Urine filter membrane photographed through a 4× microscope objective.
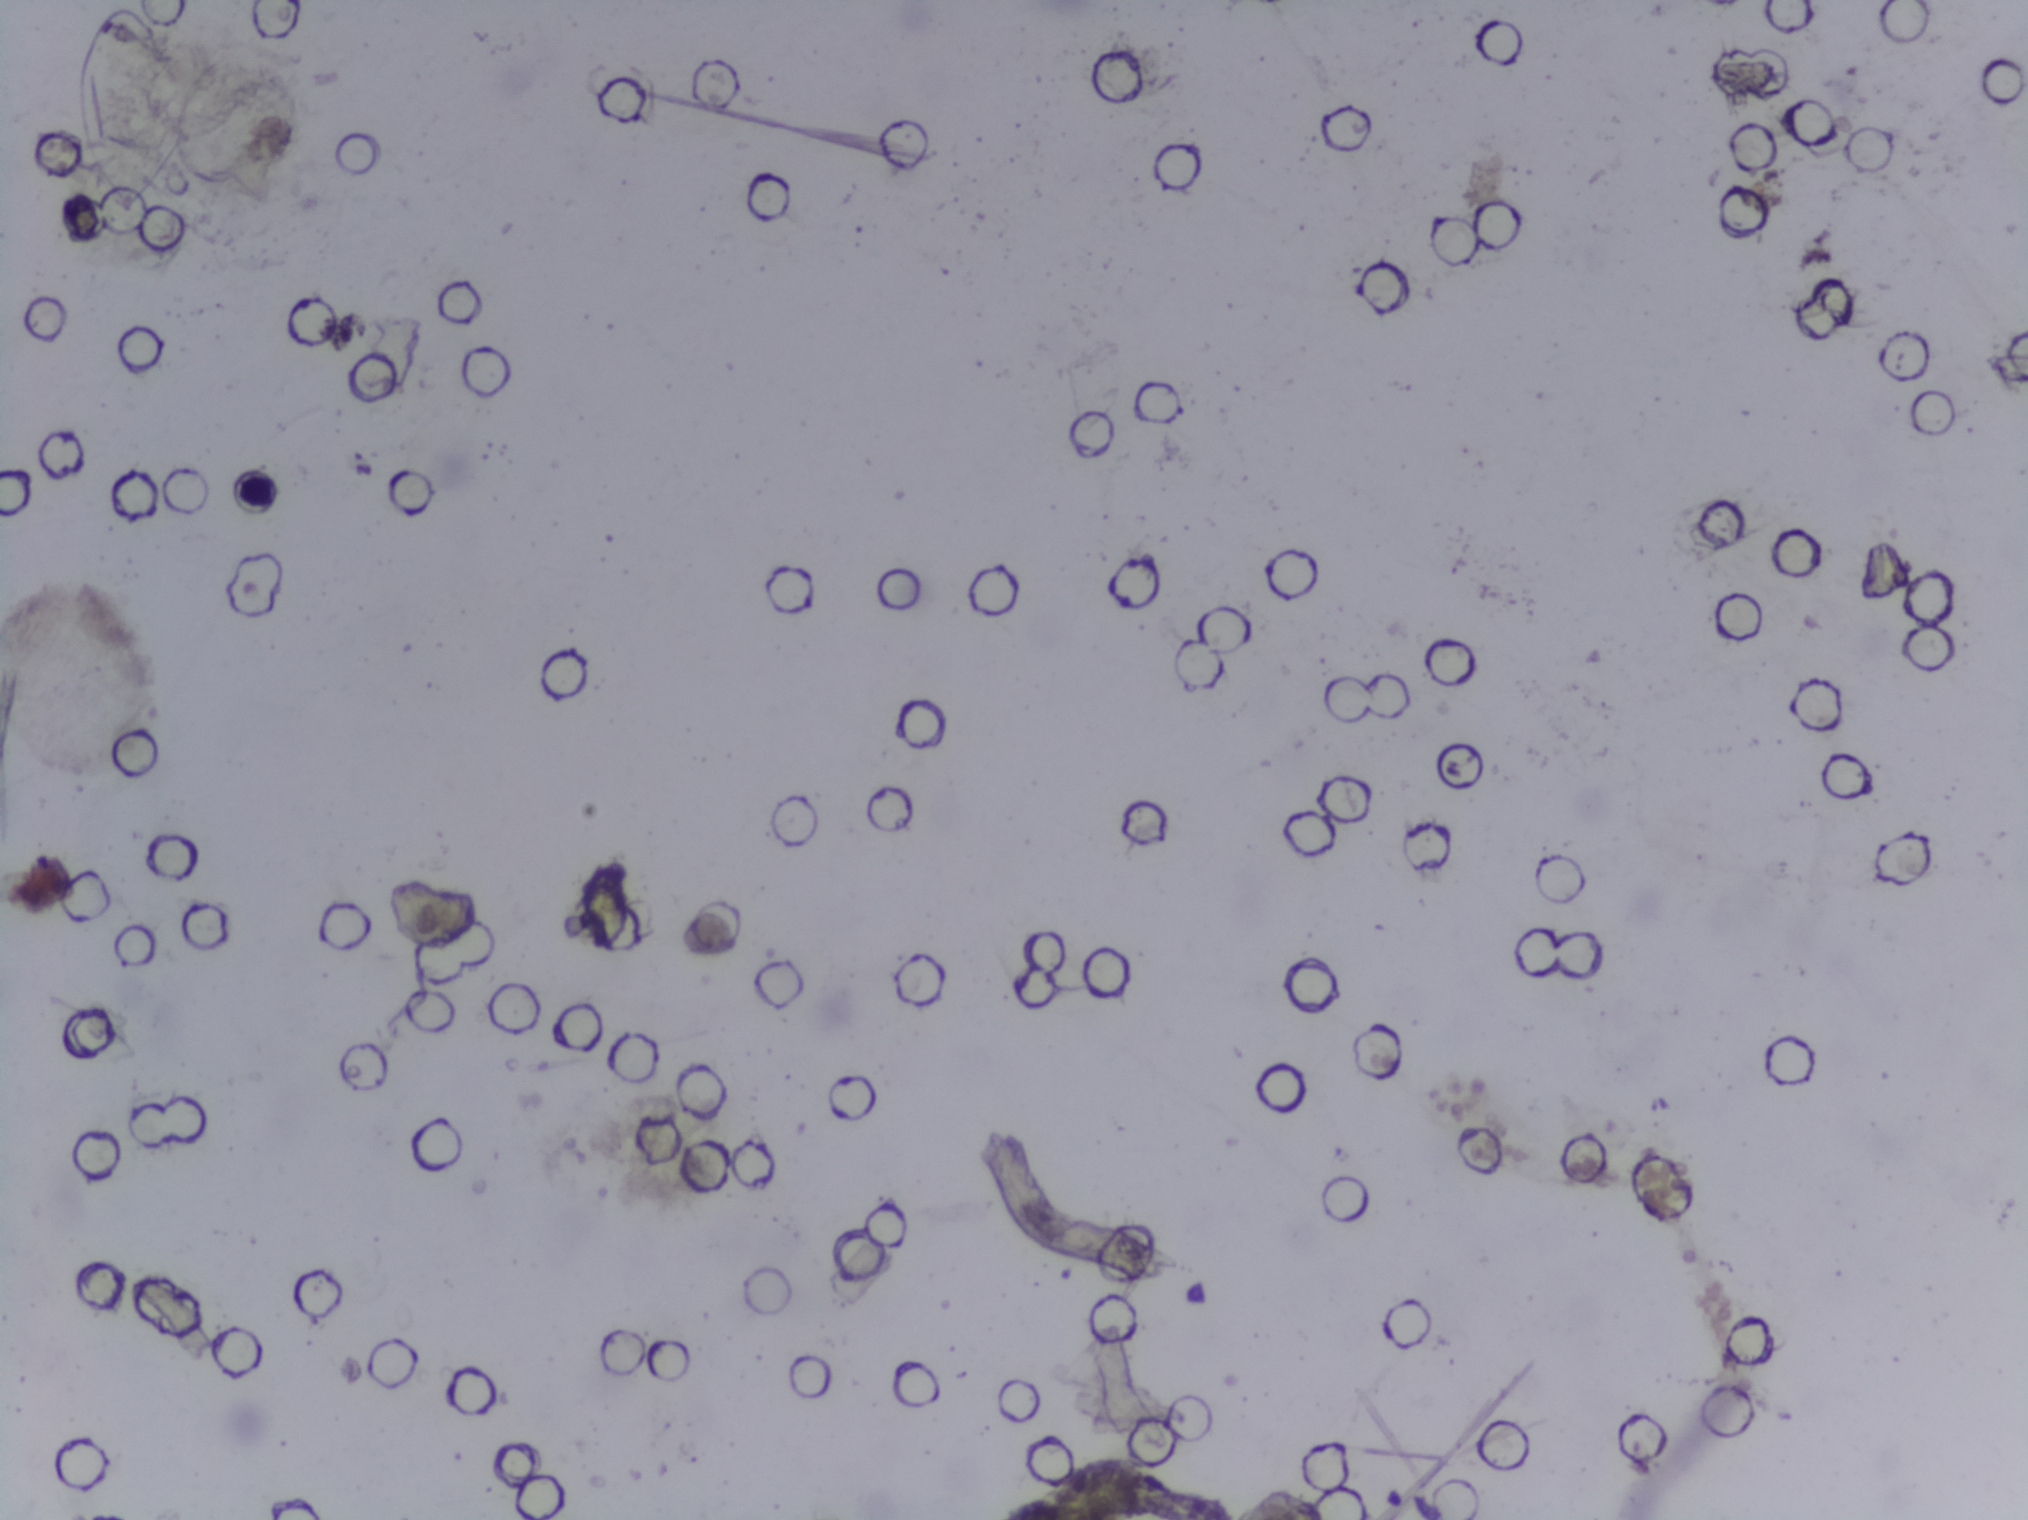
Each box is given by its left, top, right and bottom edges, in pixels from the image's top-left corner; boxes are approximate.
Schistosoma egg areas, outlined: (left=75, top=1, right=189, bottom=220). A single outlined area may contain several eggs.